Photograph from an automated digital microscope: urine filter membrane, 4× objective.
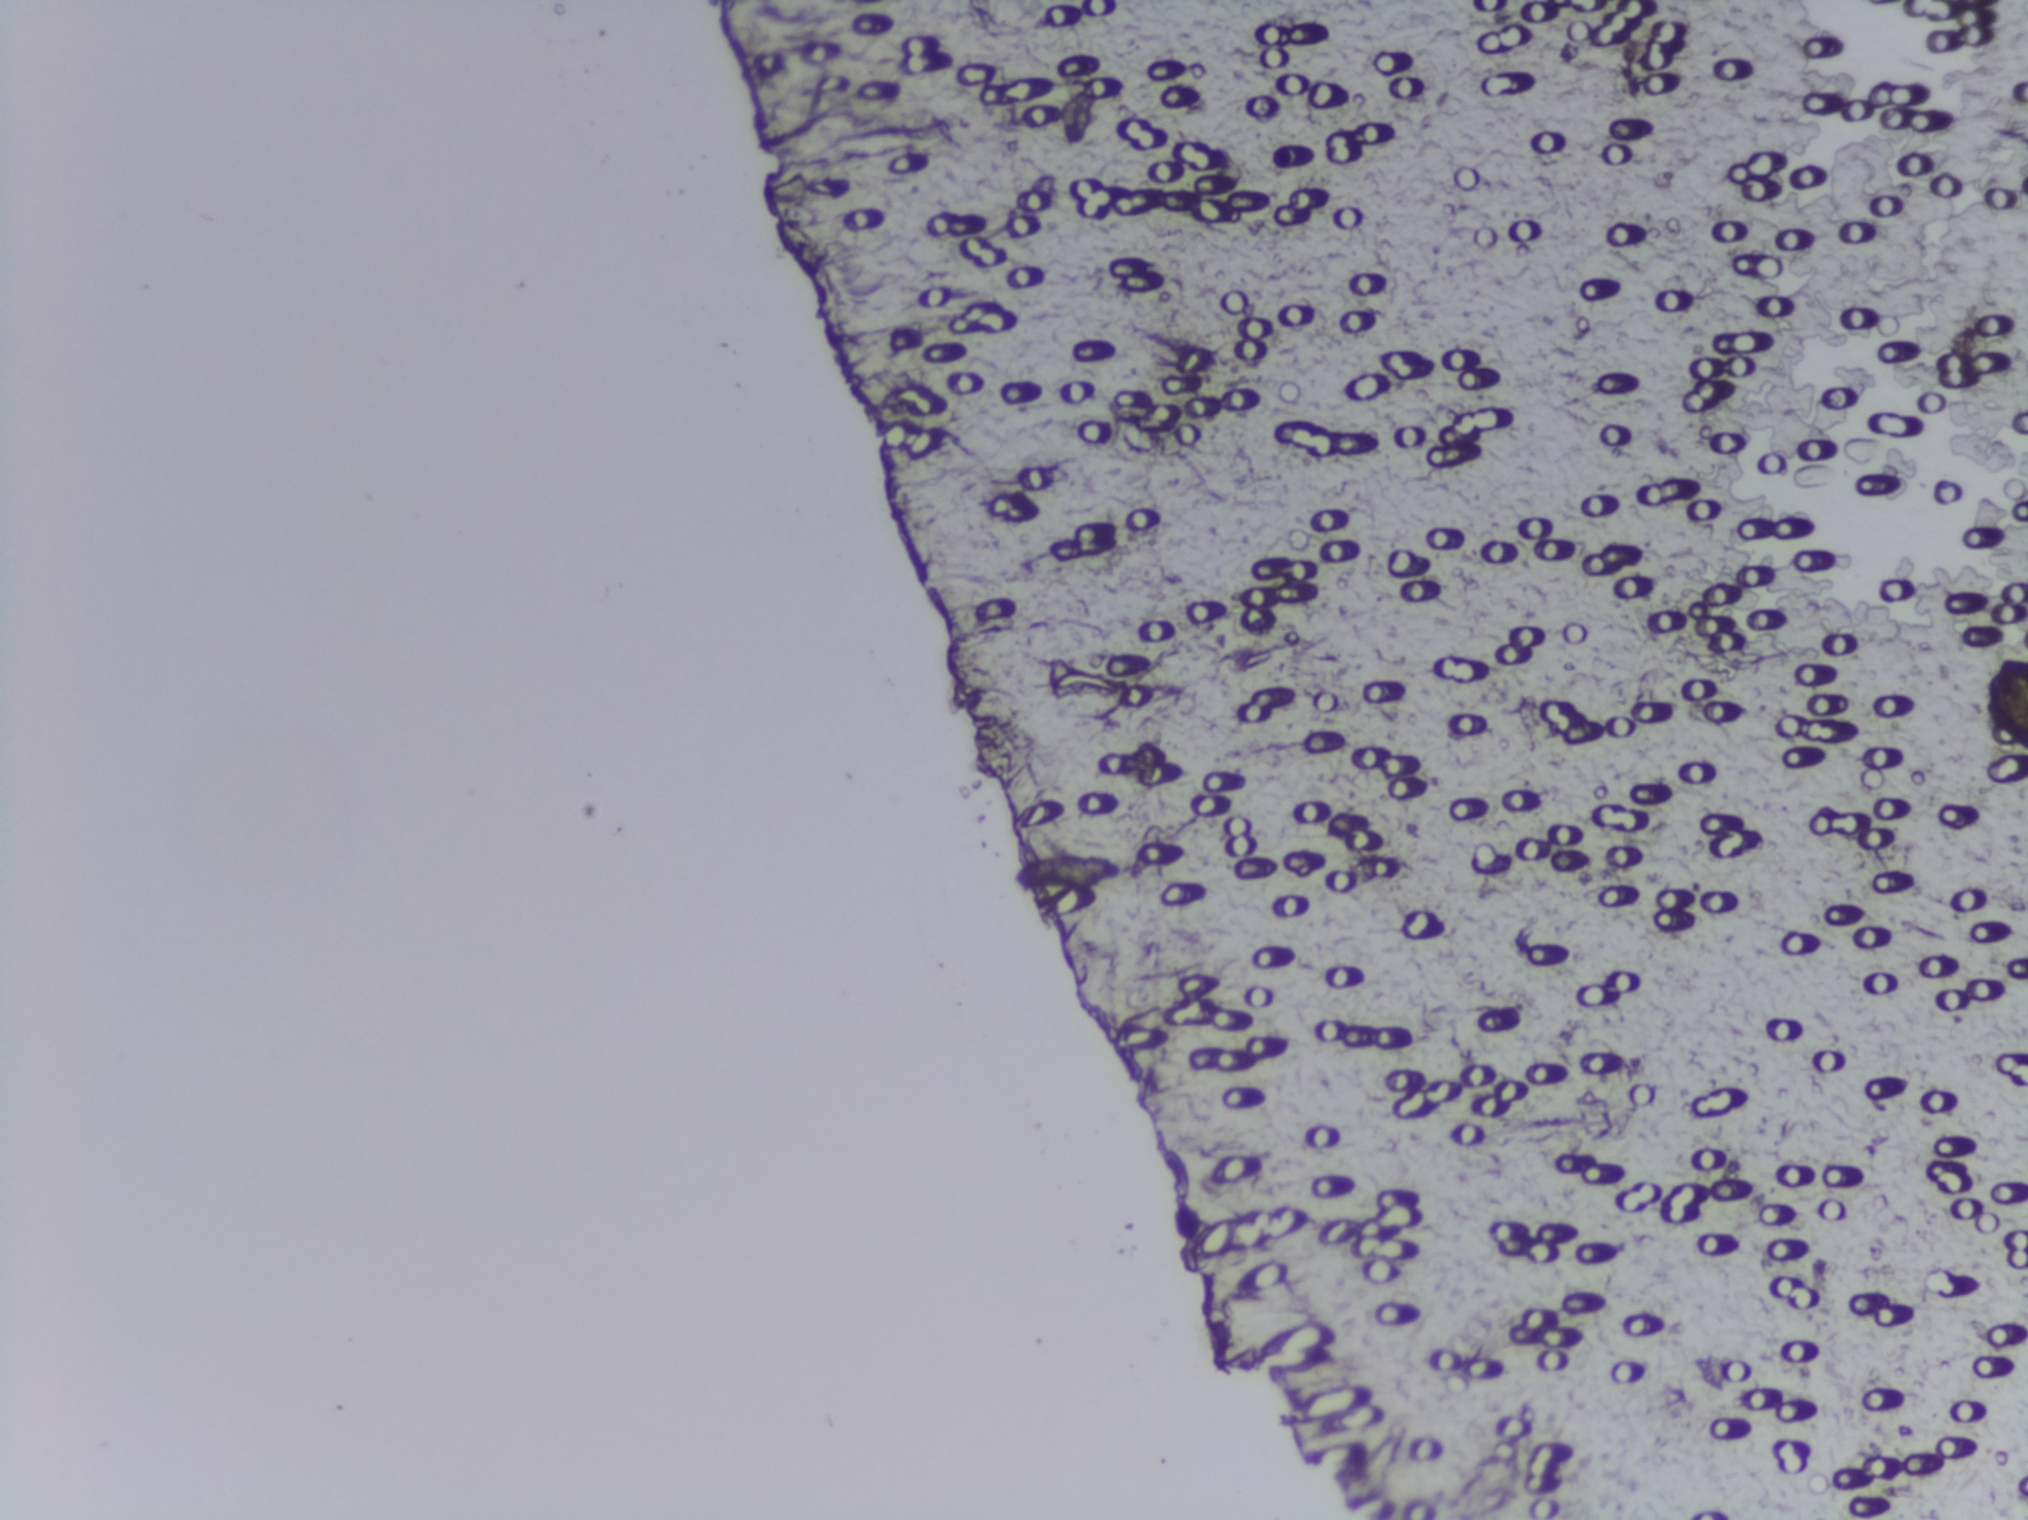
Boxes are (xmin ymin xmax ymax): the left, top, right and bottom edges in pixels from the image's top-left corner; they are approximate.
No area of this image was outlined as a Schistosoma egg.